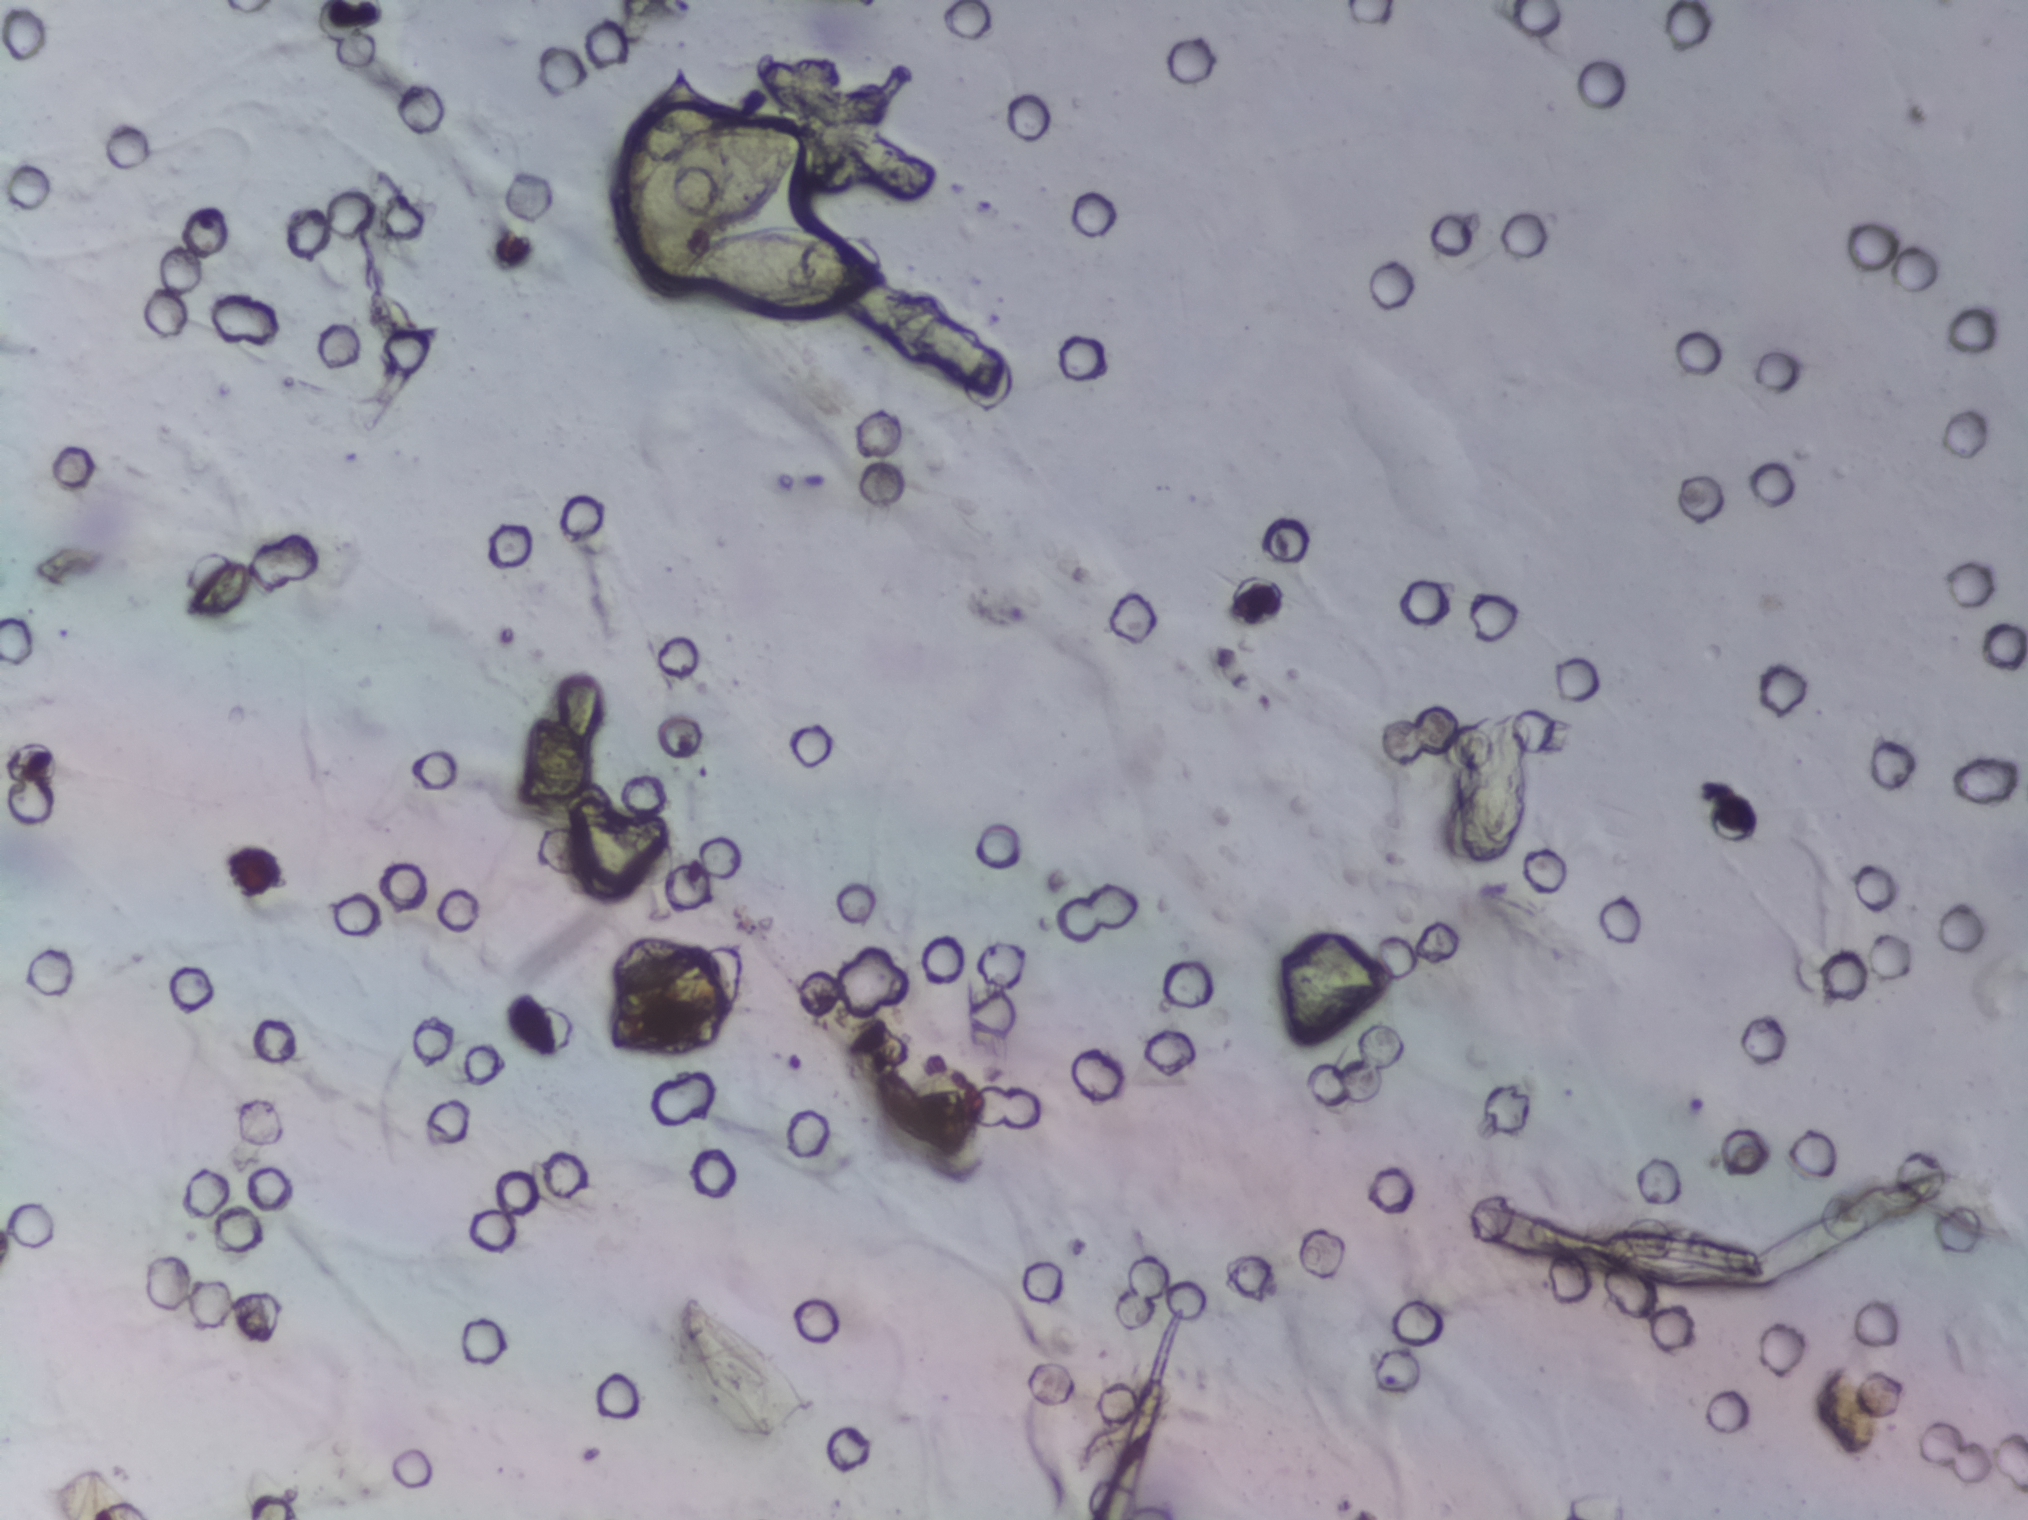
Urine filter membrane photographed through a 4× microscope objective. Field of view: about 1.5 mm wide and 1.1 mm high.
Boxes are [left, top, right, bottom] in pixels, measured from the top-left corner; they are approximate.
Schistosoma egg areas, outlined: [613, 61, 890, 320]. The marked pixels themselves, not the box around them, cover about 1.3% of the image. Eggs that touch can end up inside the same outlined area. Any one outlined egg may, rarely, be S. mansoni rather than S. haematobium.